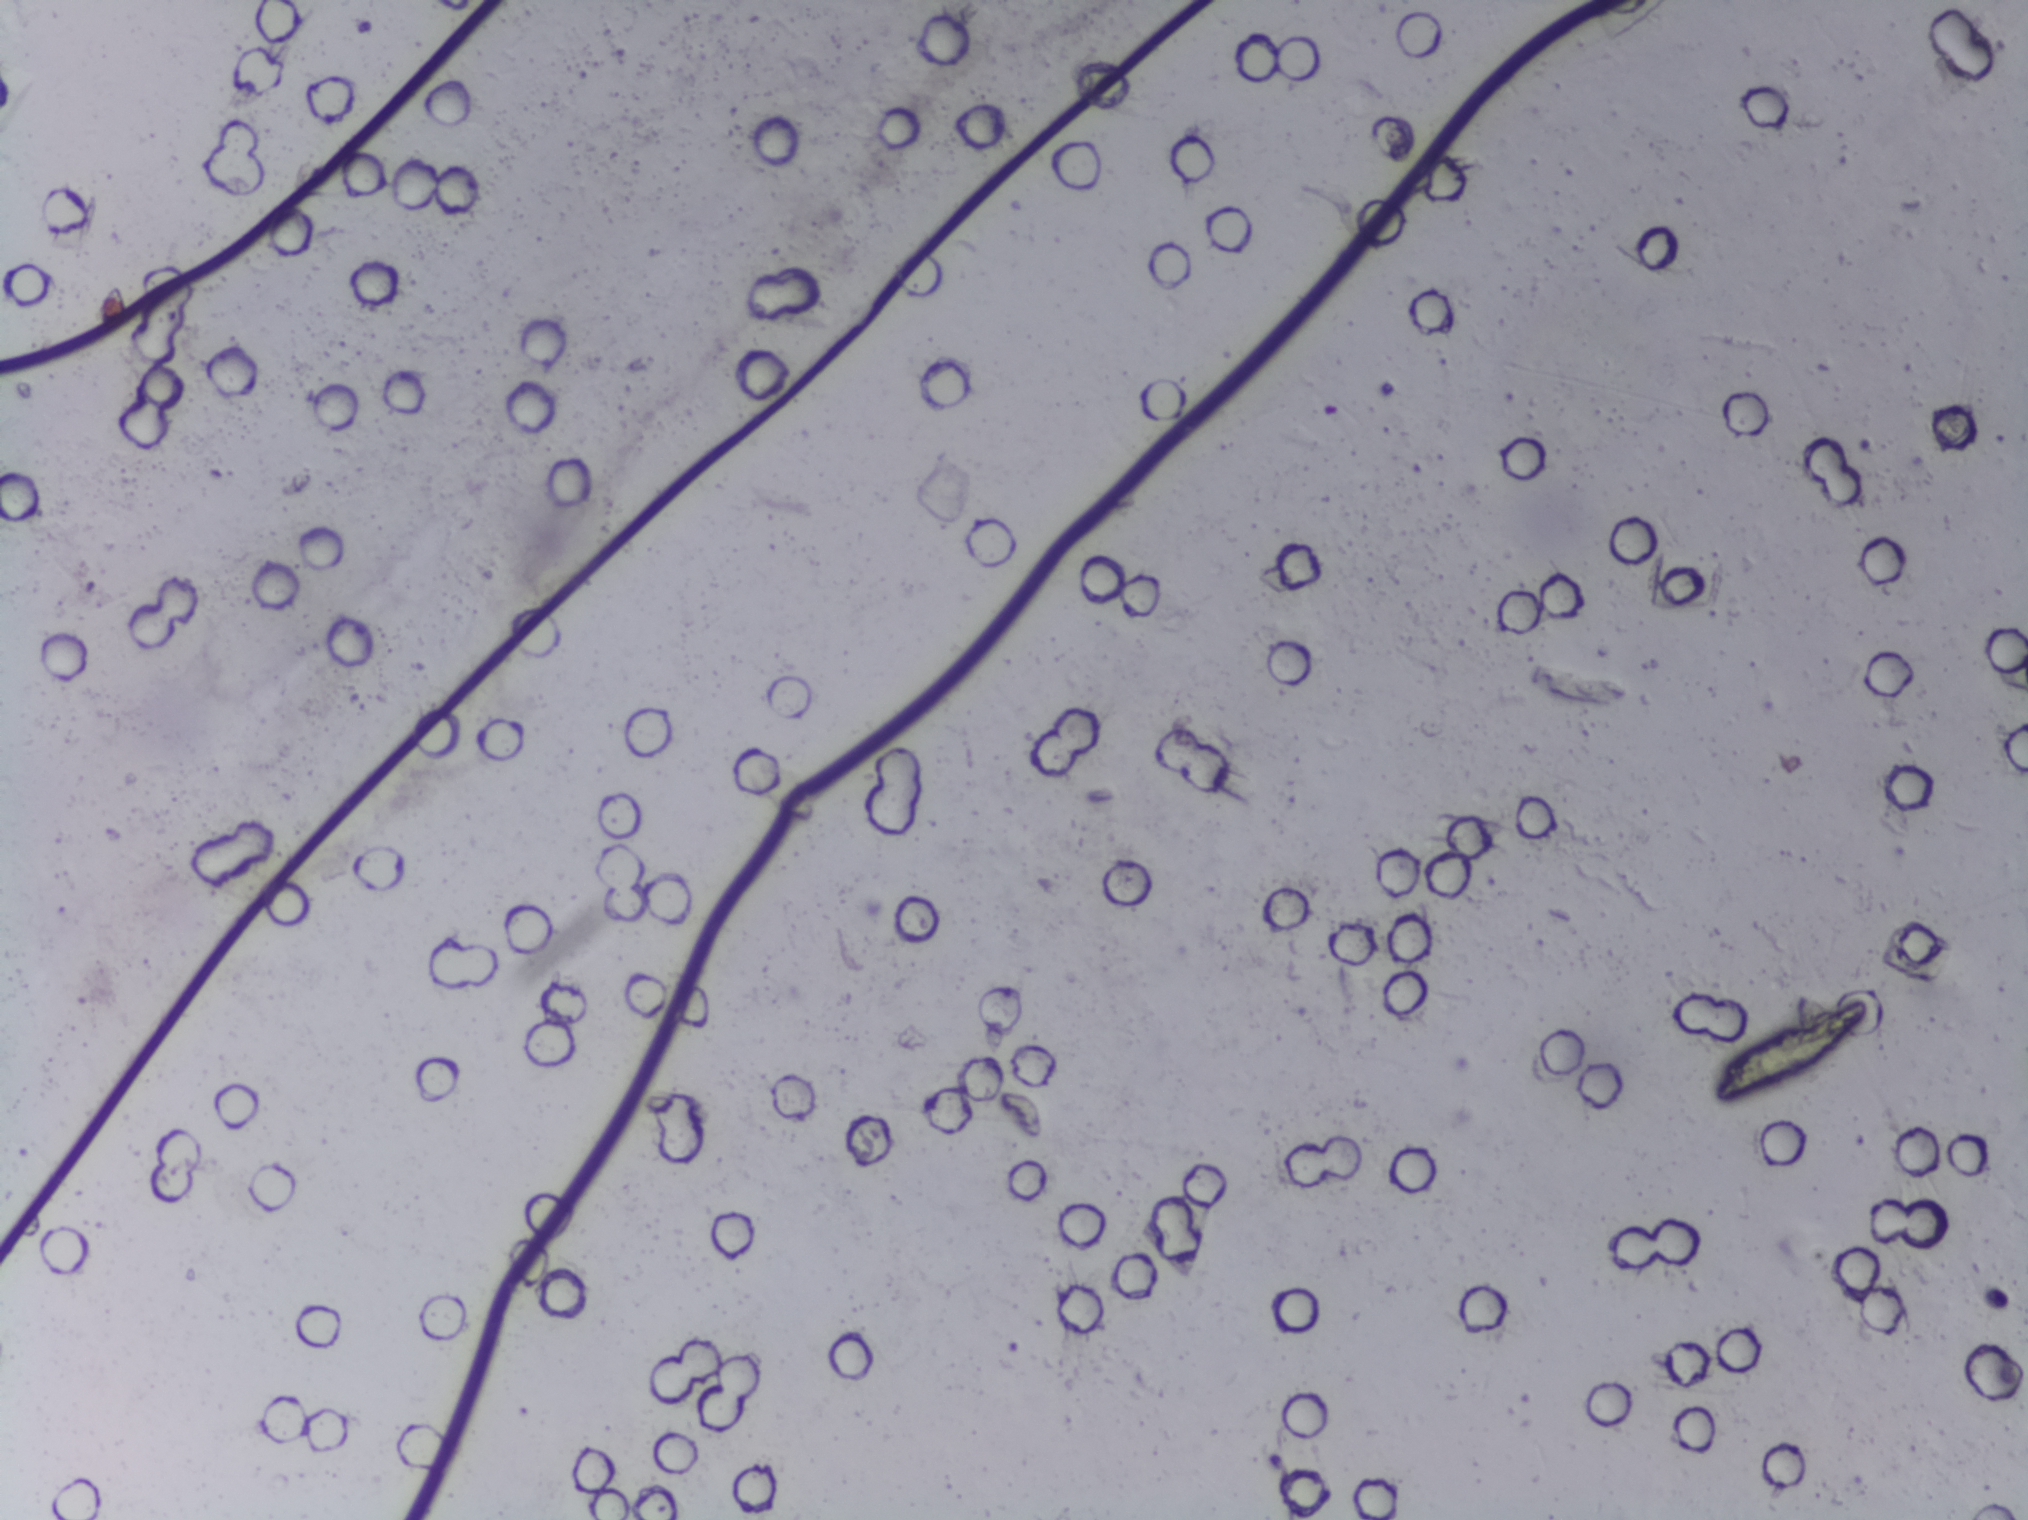
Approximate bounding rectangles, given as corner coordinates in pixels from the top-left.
No Schistosoma egg is outlined in this image's expert annotation.
Photomicrograph of a urine filtration membrane, 4× objective.